Urine filtration membrane under a 4× objective, photographed by an automated digital microscope.
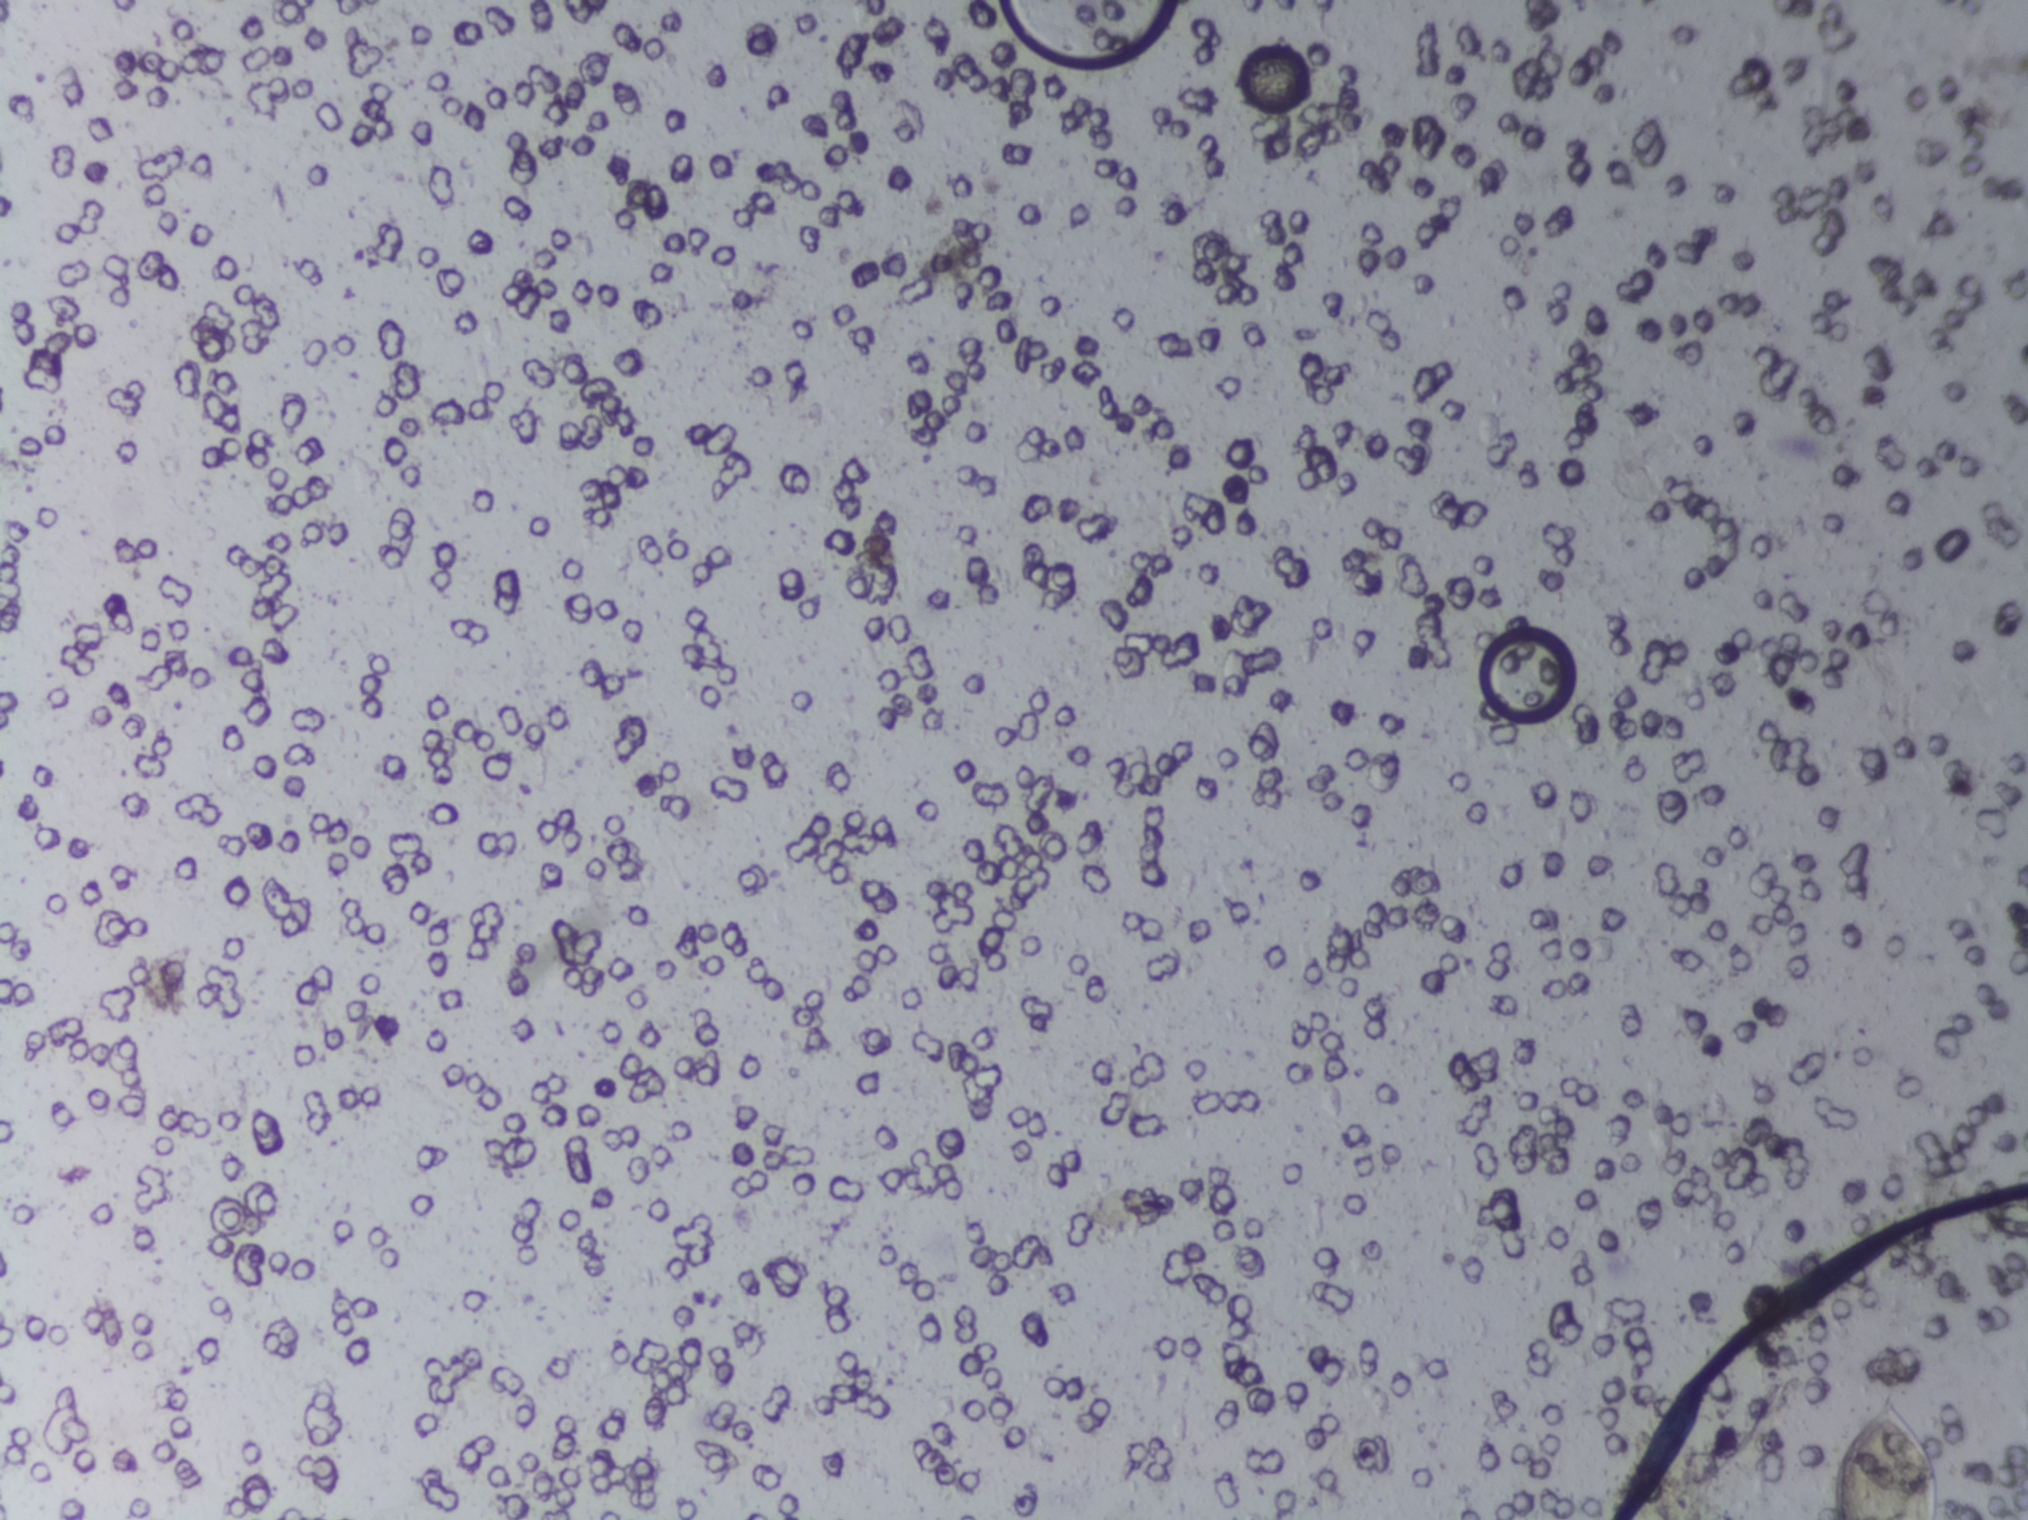
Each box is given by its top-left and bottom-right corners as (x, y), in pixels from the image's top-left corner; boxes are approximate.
Areas outlined as Schistosoma eggs: top-left (1832, 1386), bottom-right (1938, 1519) (reaching the bottom edge of the frame). Marked pixels, not the box around them: about 0.3% of the image. A single outlined area may contain several eggs.